Urine filter membrane photographed through a 4× microscope objective.
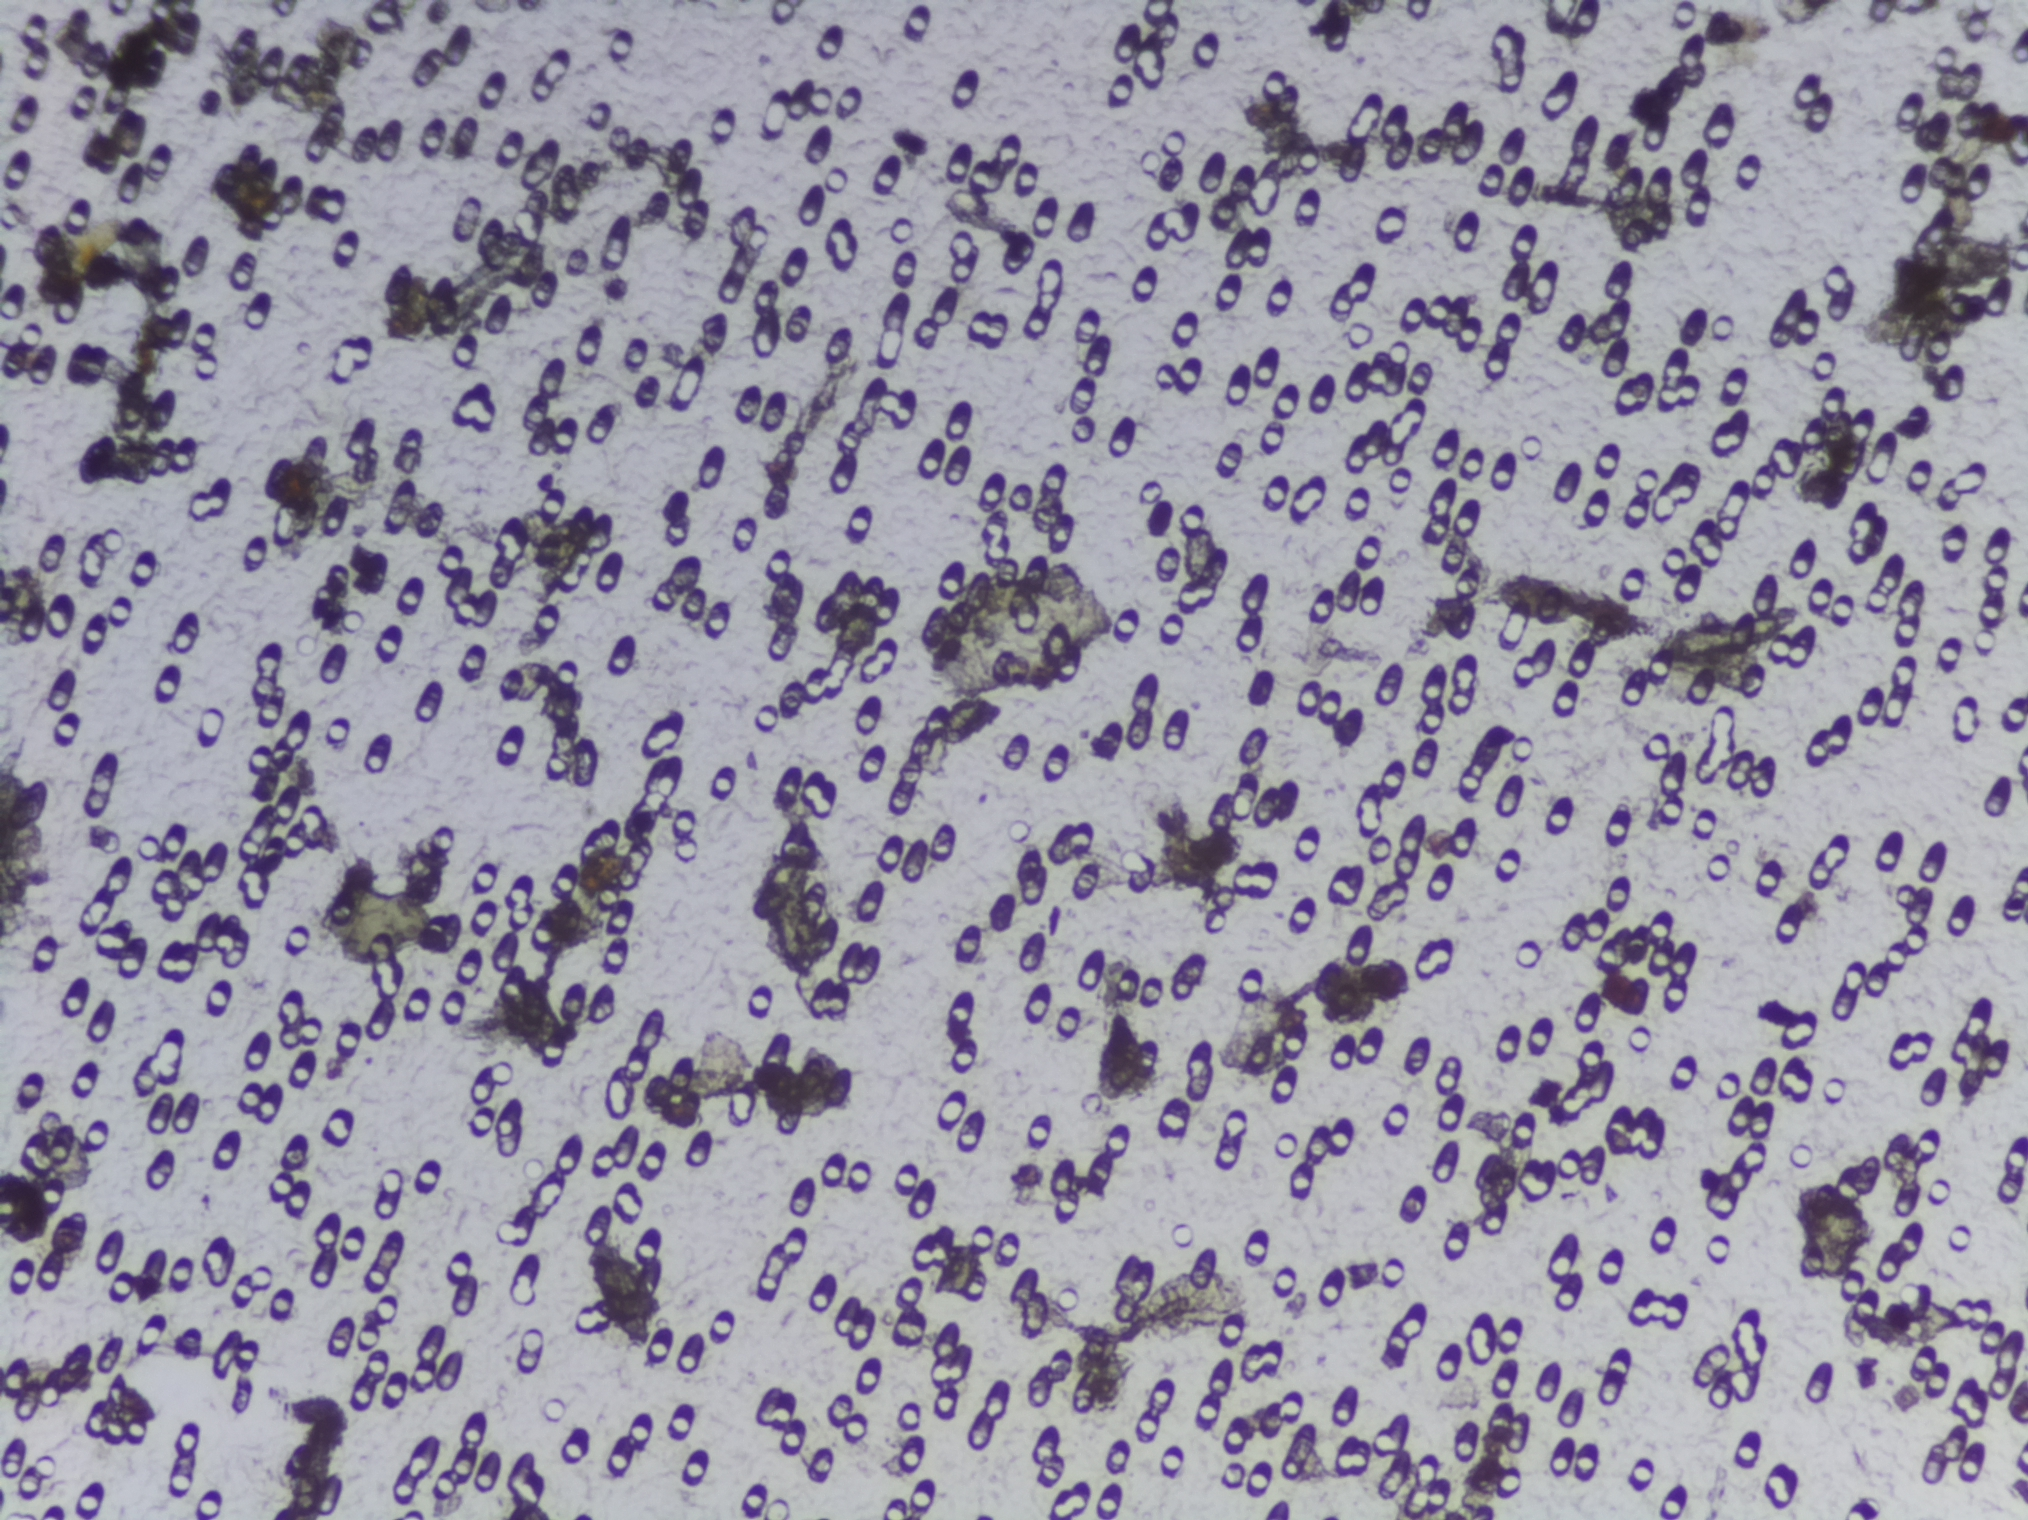
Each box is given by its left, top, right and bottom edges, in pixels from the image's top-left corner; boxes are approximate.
Schistosoma eggs are outlined in the expert annotation at (left=752, top=789, right=846, bottom=988); (left=1643, top=594, right=1808, bottom=698); (left=1847, top=217, right=2027, bottom=372) (reaching the right edge of the frame) (left to right). A single outlined area may contain several eggs.